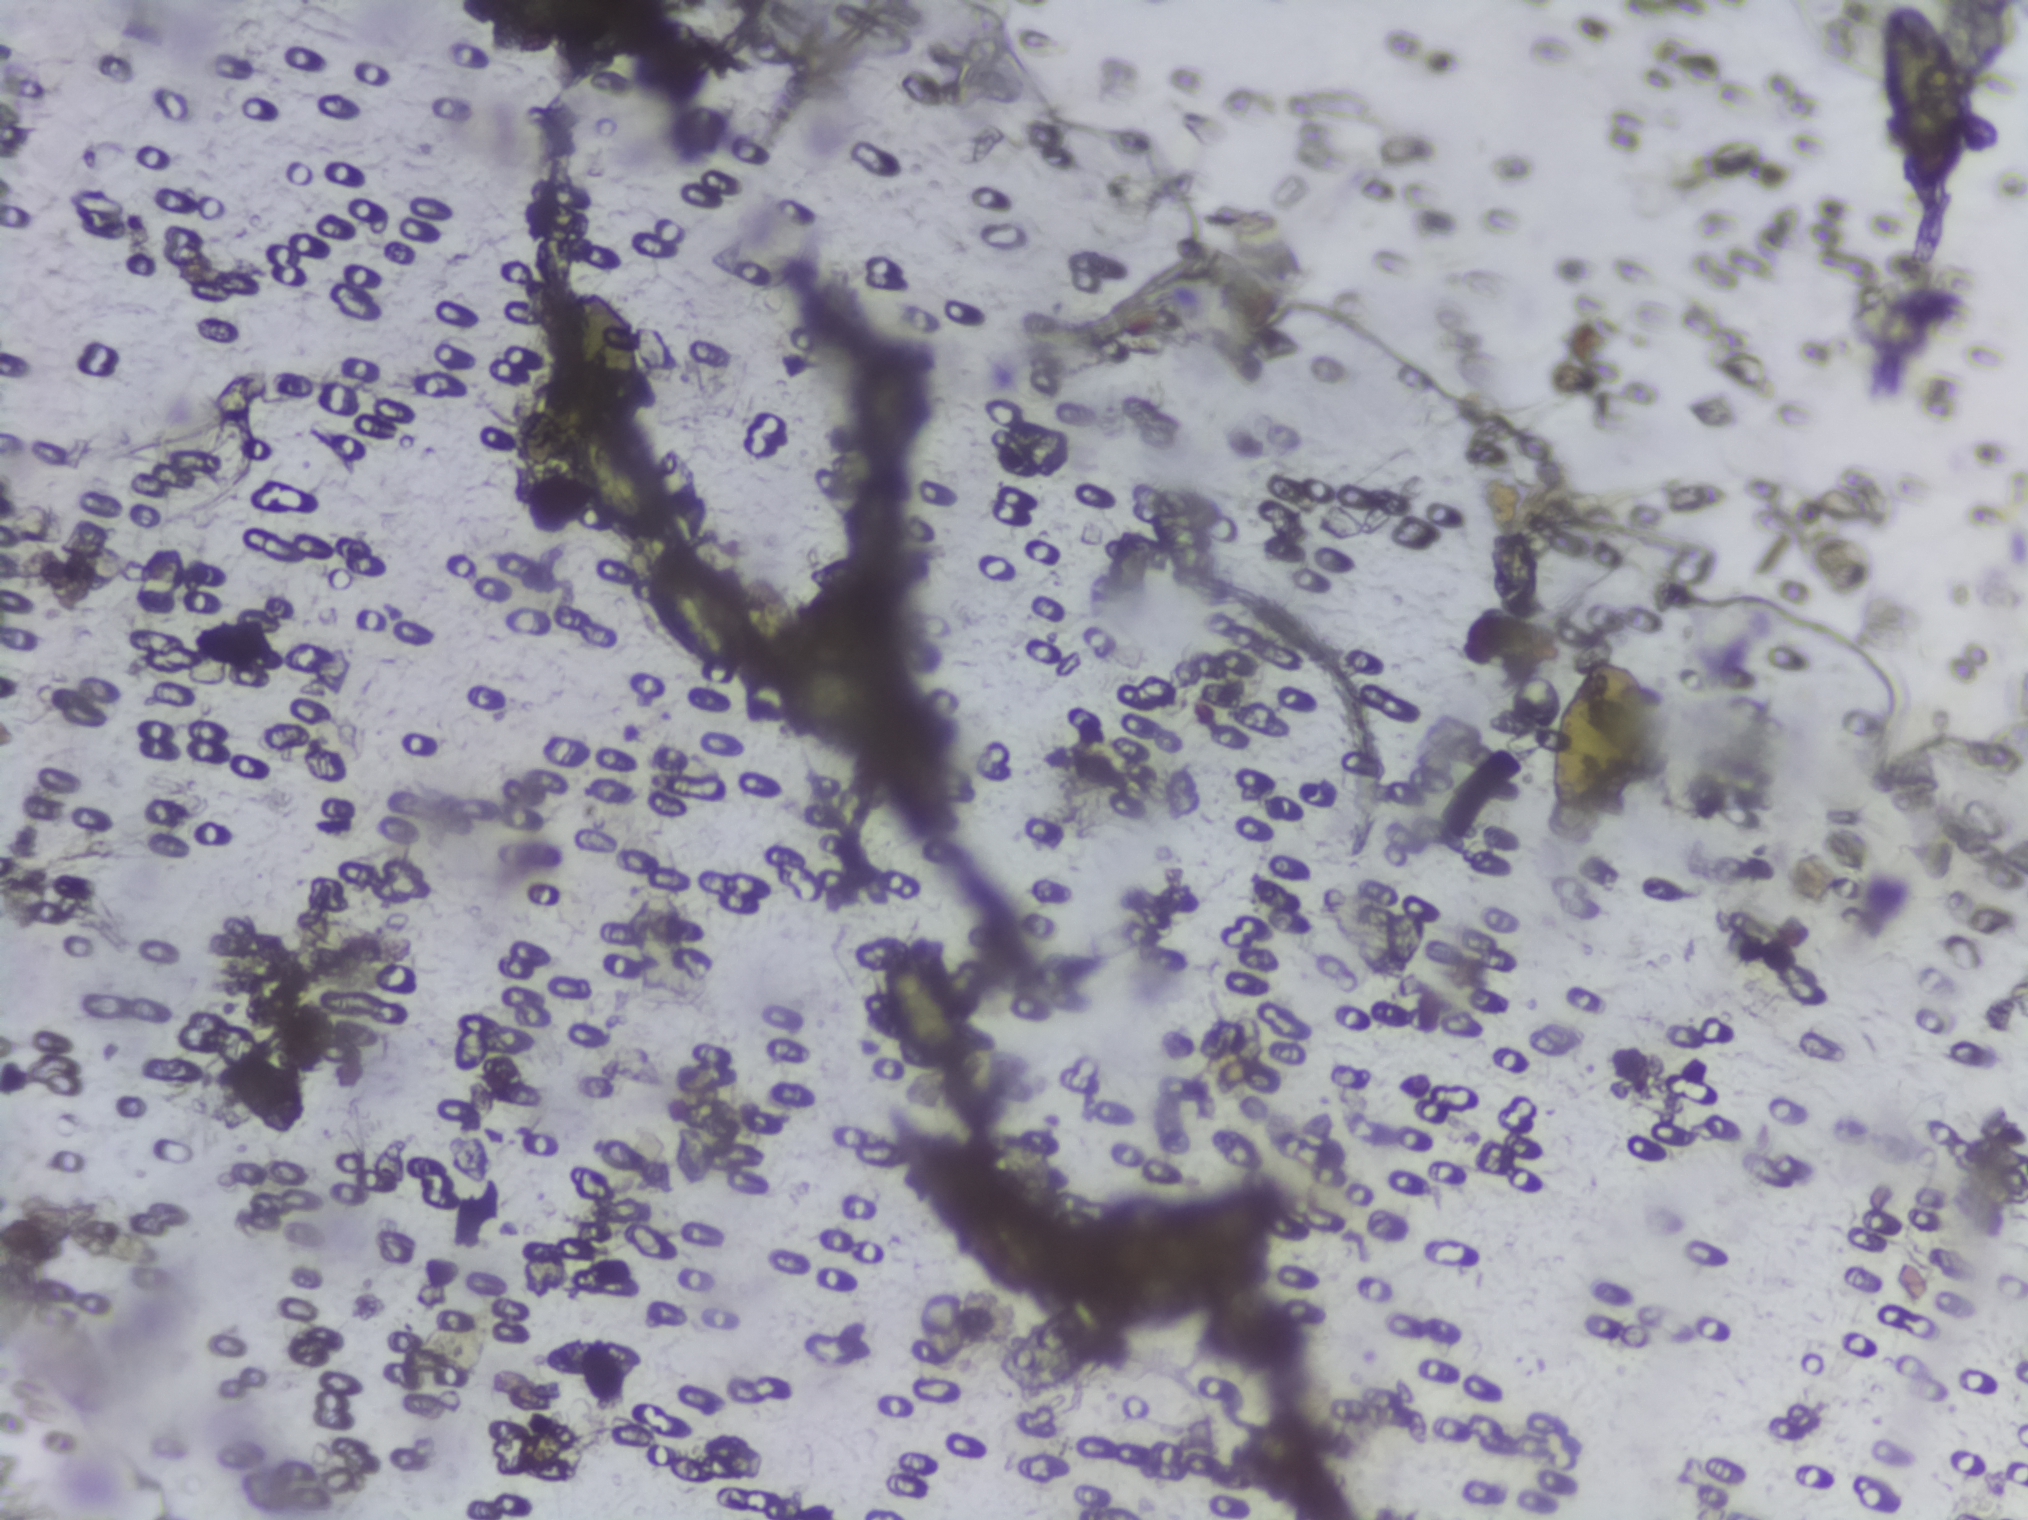
Photograph from an automated digital microscope: urine filter membrane, 4× objective. Field of view: about 1.5 mm wide and 1.1 mm high.
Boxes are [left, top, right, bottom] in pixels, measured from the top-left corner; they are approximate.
Areas outlined as Schistosoma eggs: [574, 411, 663, 540]; [649, 546, 738, 670]; [866, 940, 975, 1084]; [1870, 0, 1975, 195] (reaching the top edge of the frame). Eggs that touch can end up inside the same outlined area.